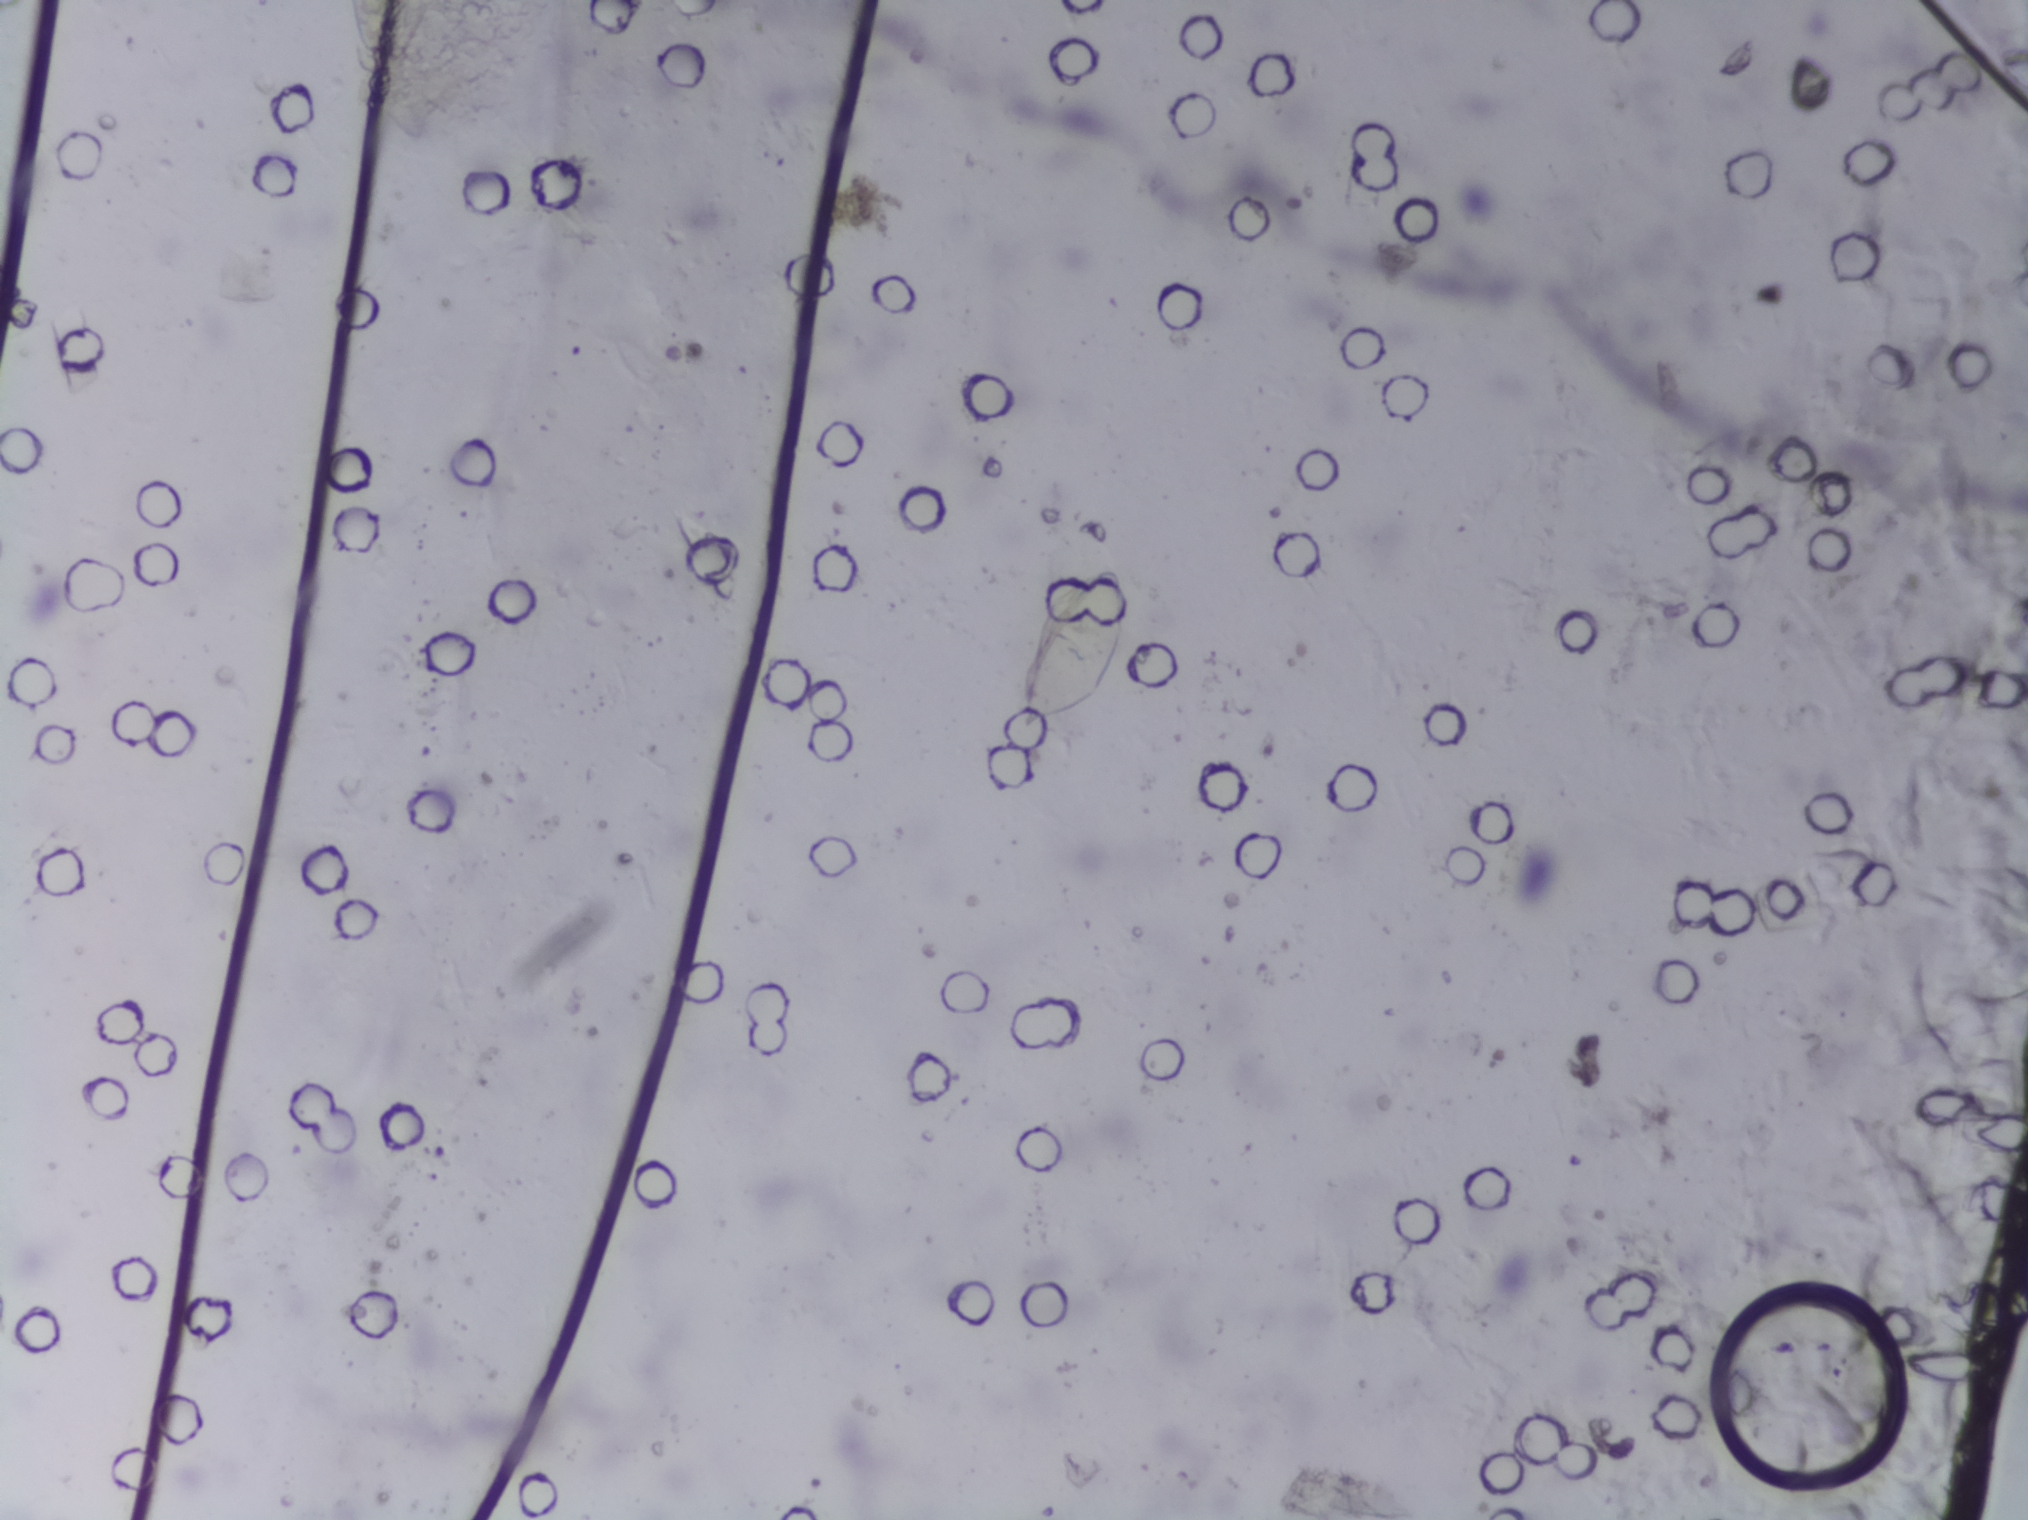
Photograph from an automated digital microscope: urine filter membrane, 4× objective.
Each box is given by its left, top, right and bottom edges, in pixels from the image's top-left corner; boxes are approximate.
One area of this image is outlined as Schistosoma eggs: (left=1021, top=568, right=1127, bottom=731). The marked pixels themselves, not the box around them, cover about 0.4% of the image. Eggs that touch can end up inside the same outlined area.